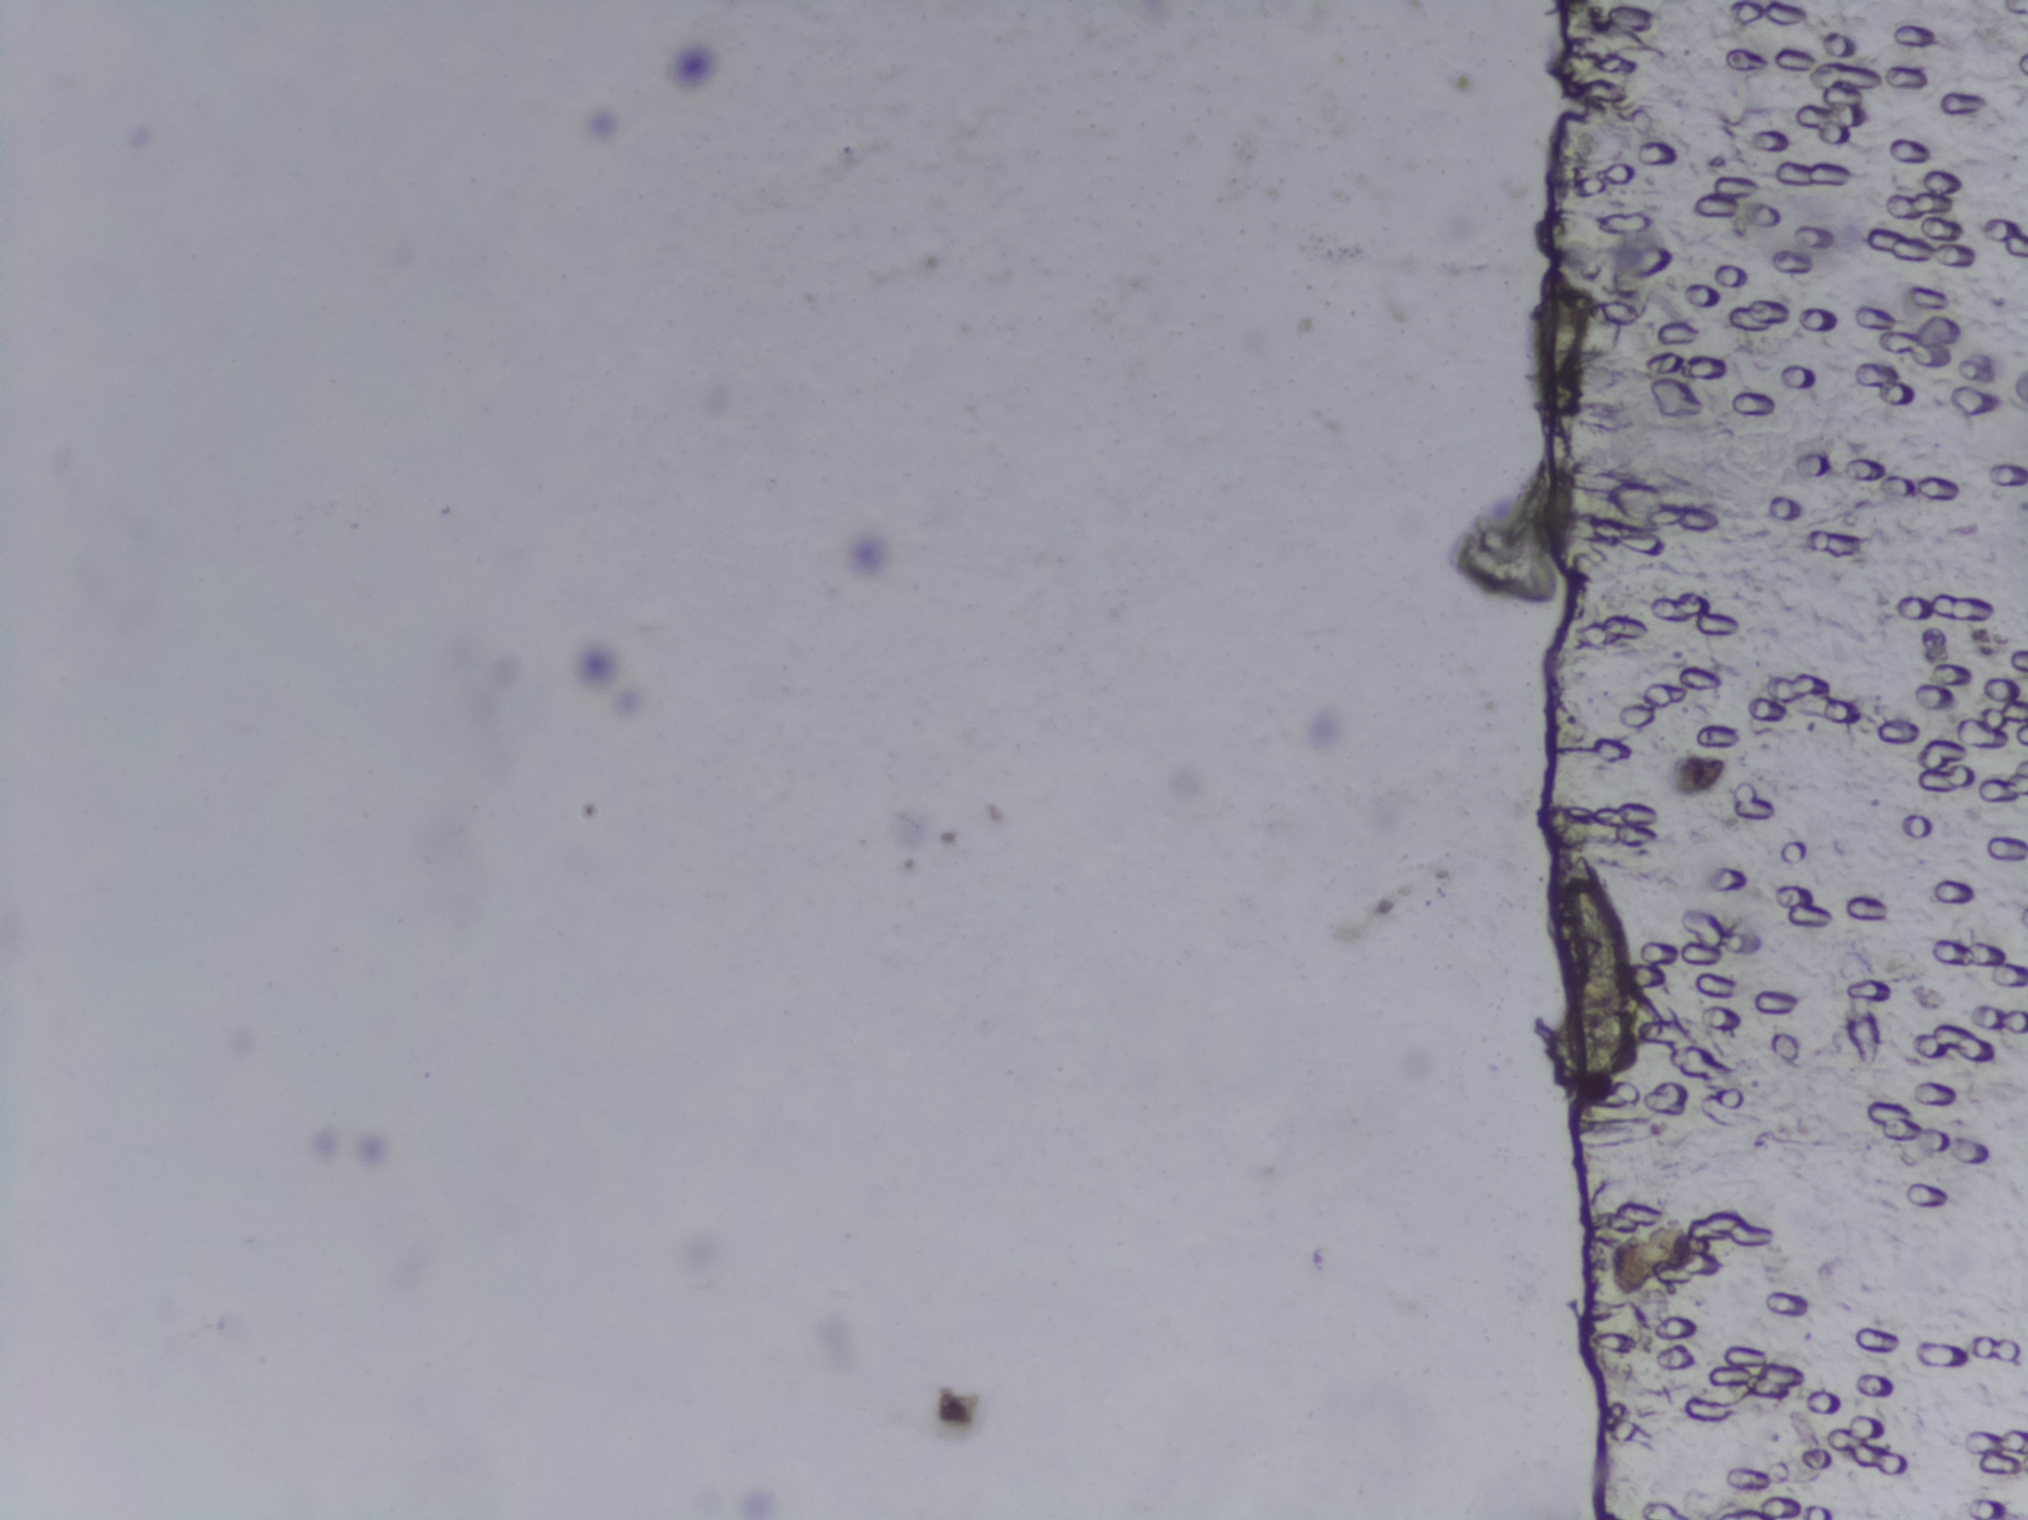
Urine filtration membrane under a 4× objective, photographed by an automated digital microscope.
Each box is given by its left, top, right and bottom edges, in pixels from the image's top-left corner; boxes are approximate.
No Schistosoma egg is outlined in this image's expert annotation.